Photomicrograph of a urine filtration membrane, 4× objective.
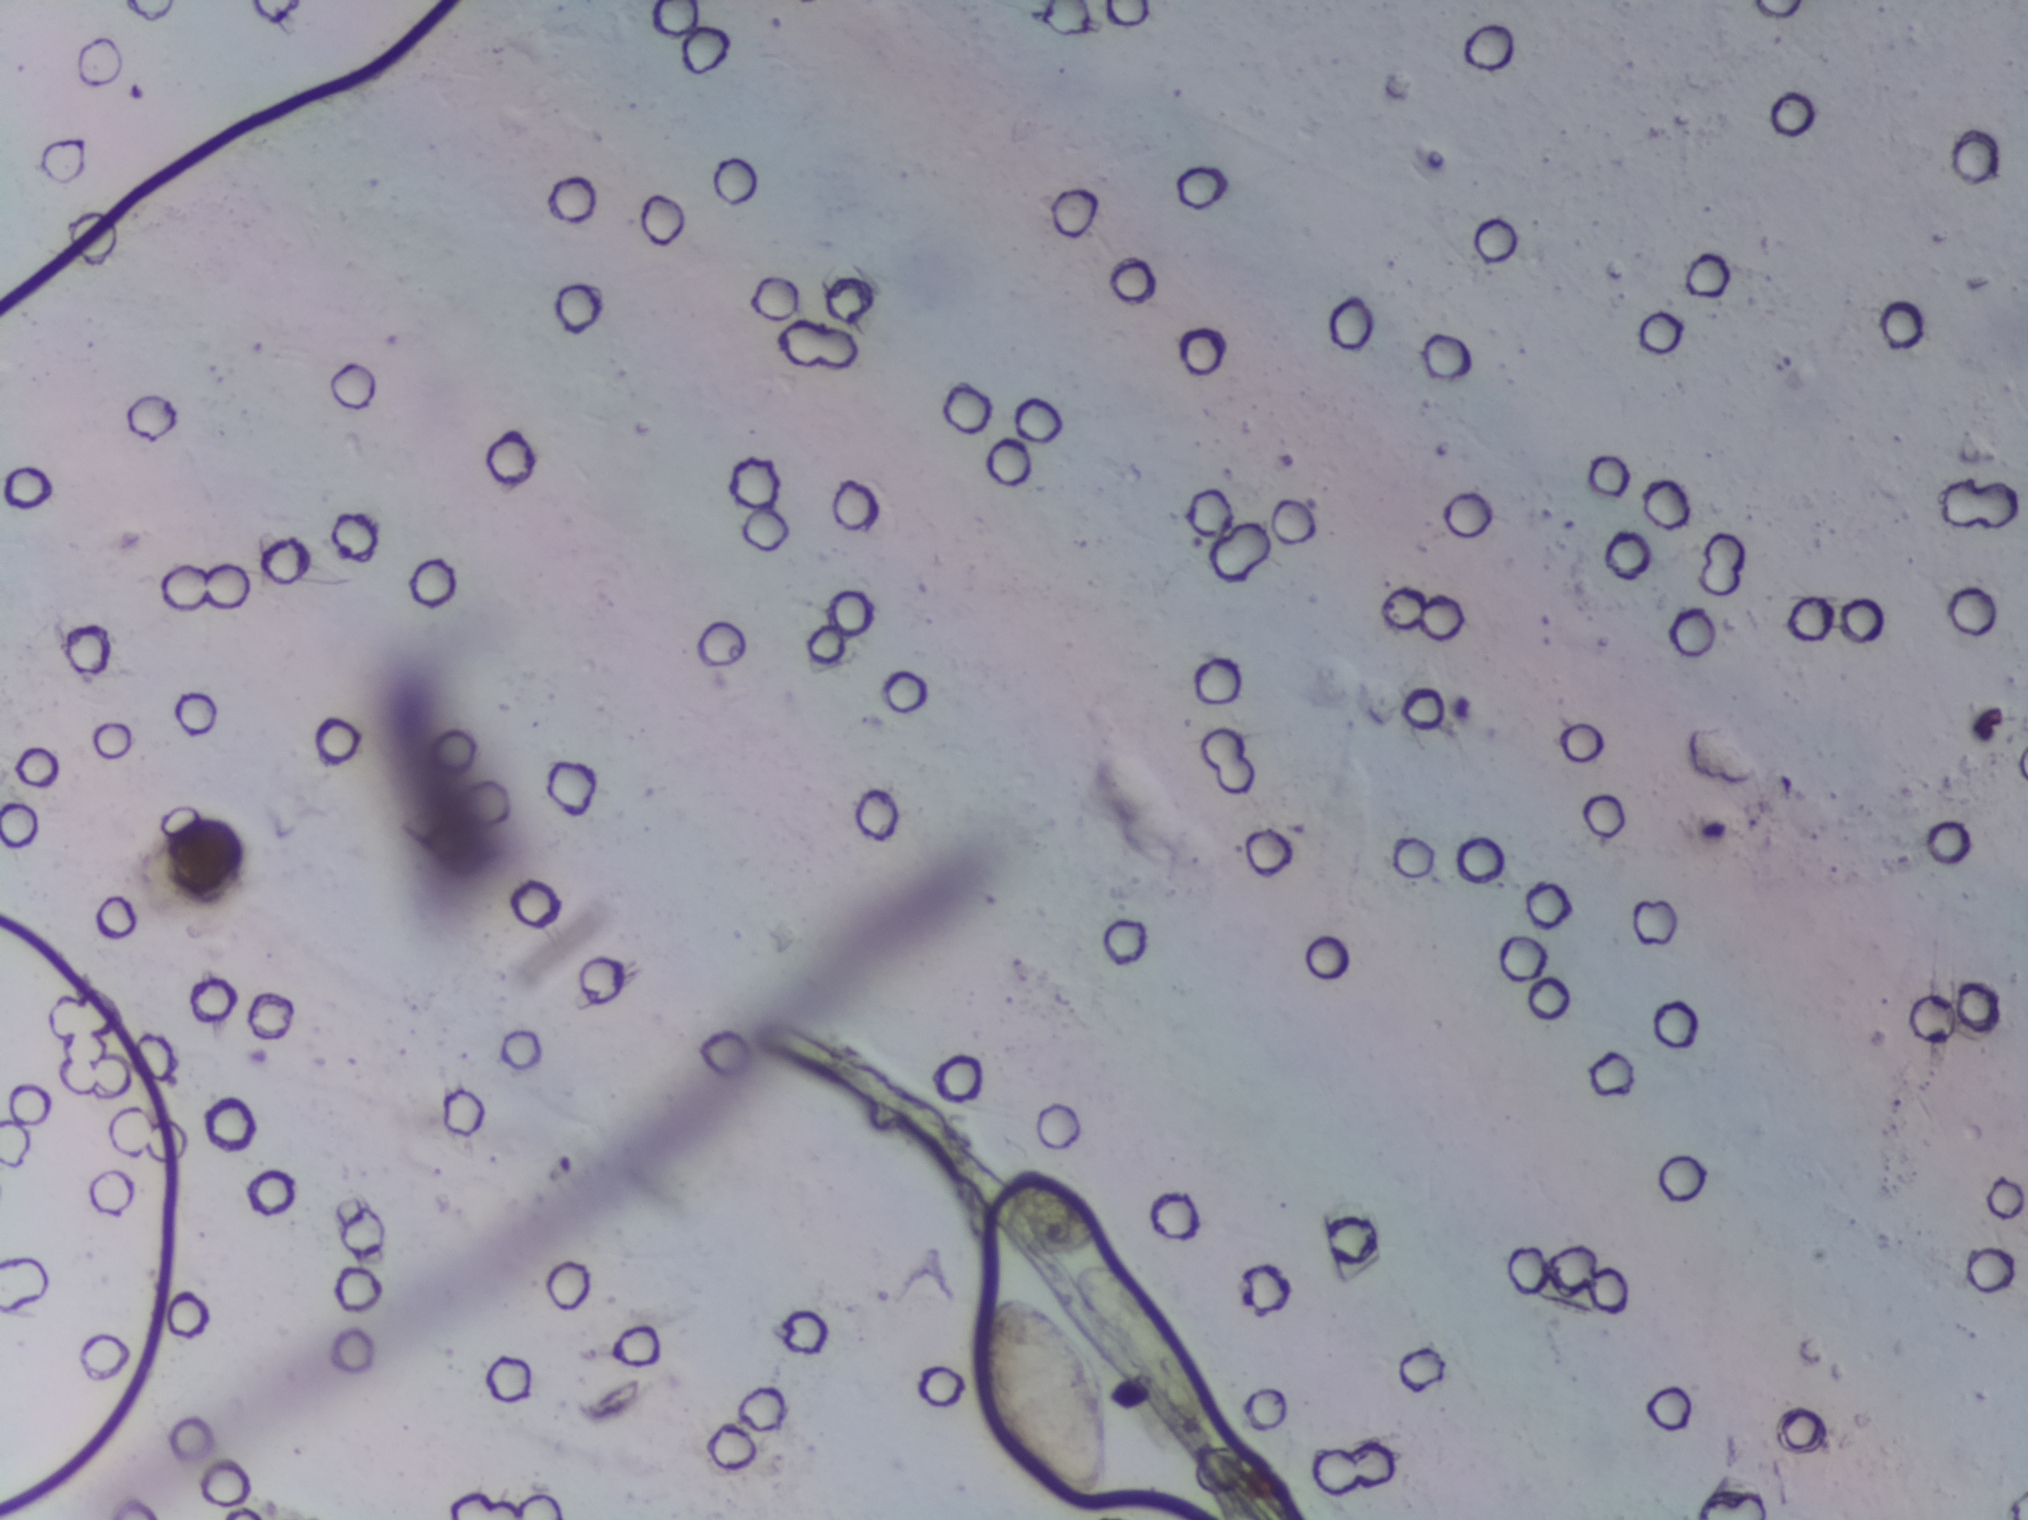
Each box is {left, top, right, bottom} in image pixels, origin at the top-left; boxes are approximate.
The expert annotation outlines Schistosoma eggs at {979, 1291, 1115, 1505}. Eggs that touch can end up inside the same outlined area.